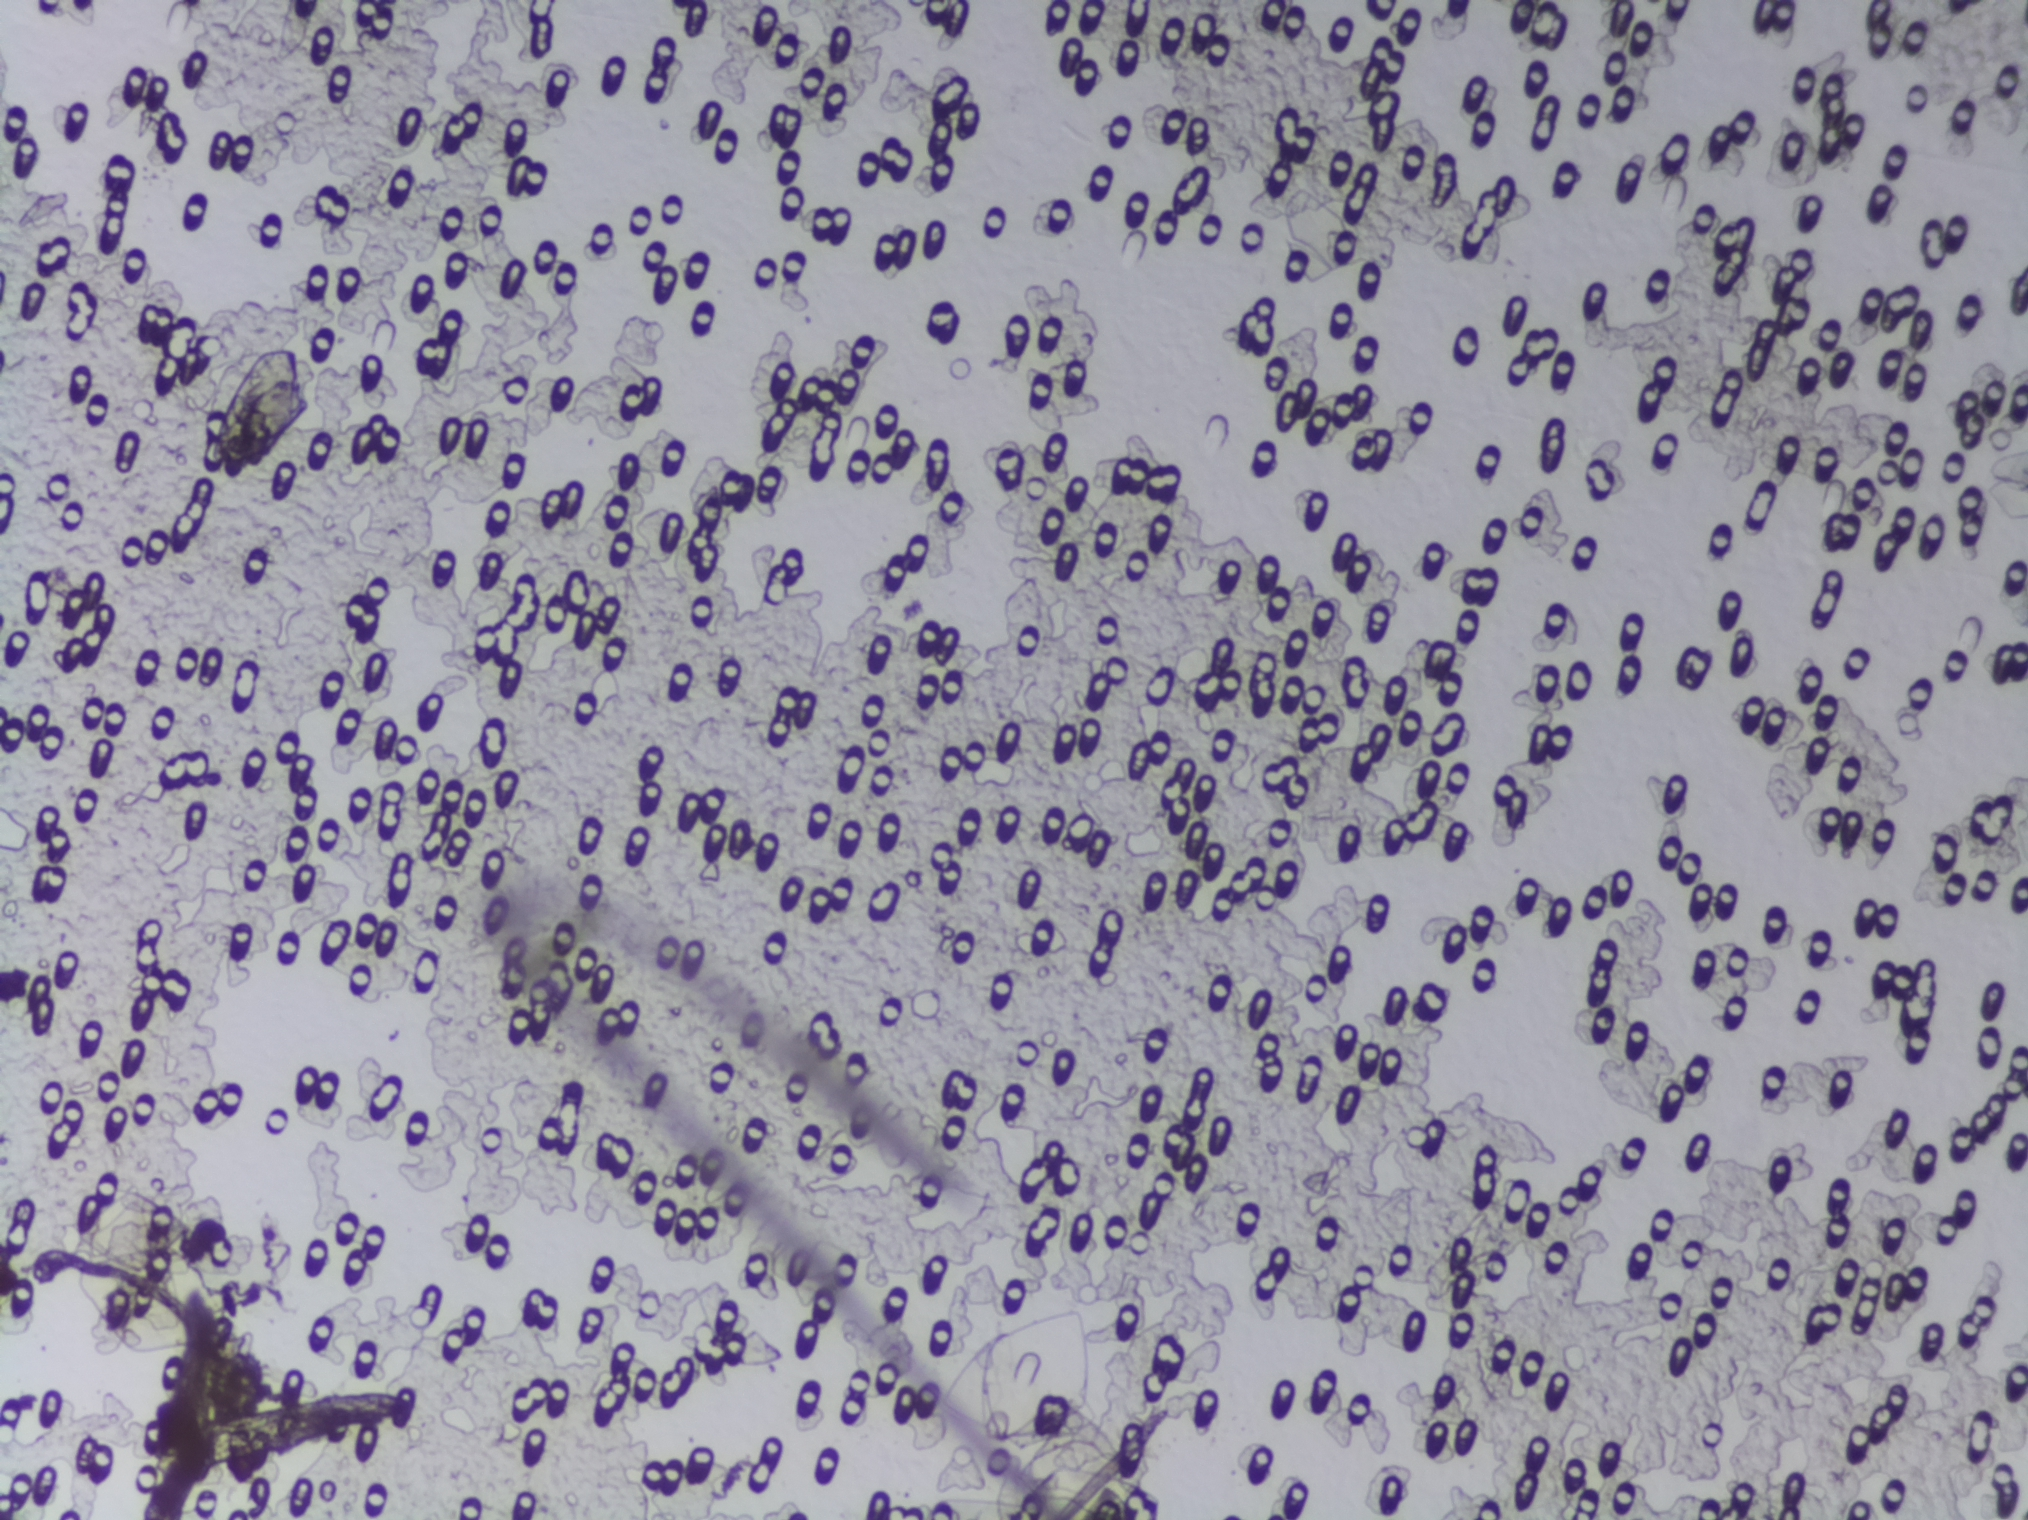
Urine filtration membrane under a 4× objective, photographed by an automated digital microscope. The image covers about 1.5 × 1.1 mm of the membrane.
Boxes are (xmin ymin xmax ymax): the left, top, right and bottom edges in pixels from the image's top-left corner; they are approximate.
Schistosoma eggs are outlined in one area of this image: (xmin=213 ymin=347 xmax=306 ymax=484). An outlined area can hold more than one egg.